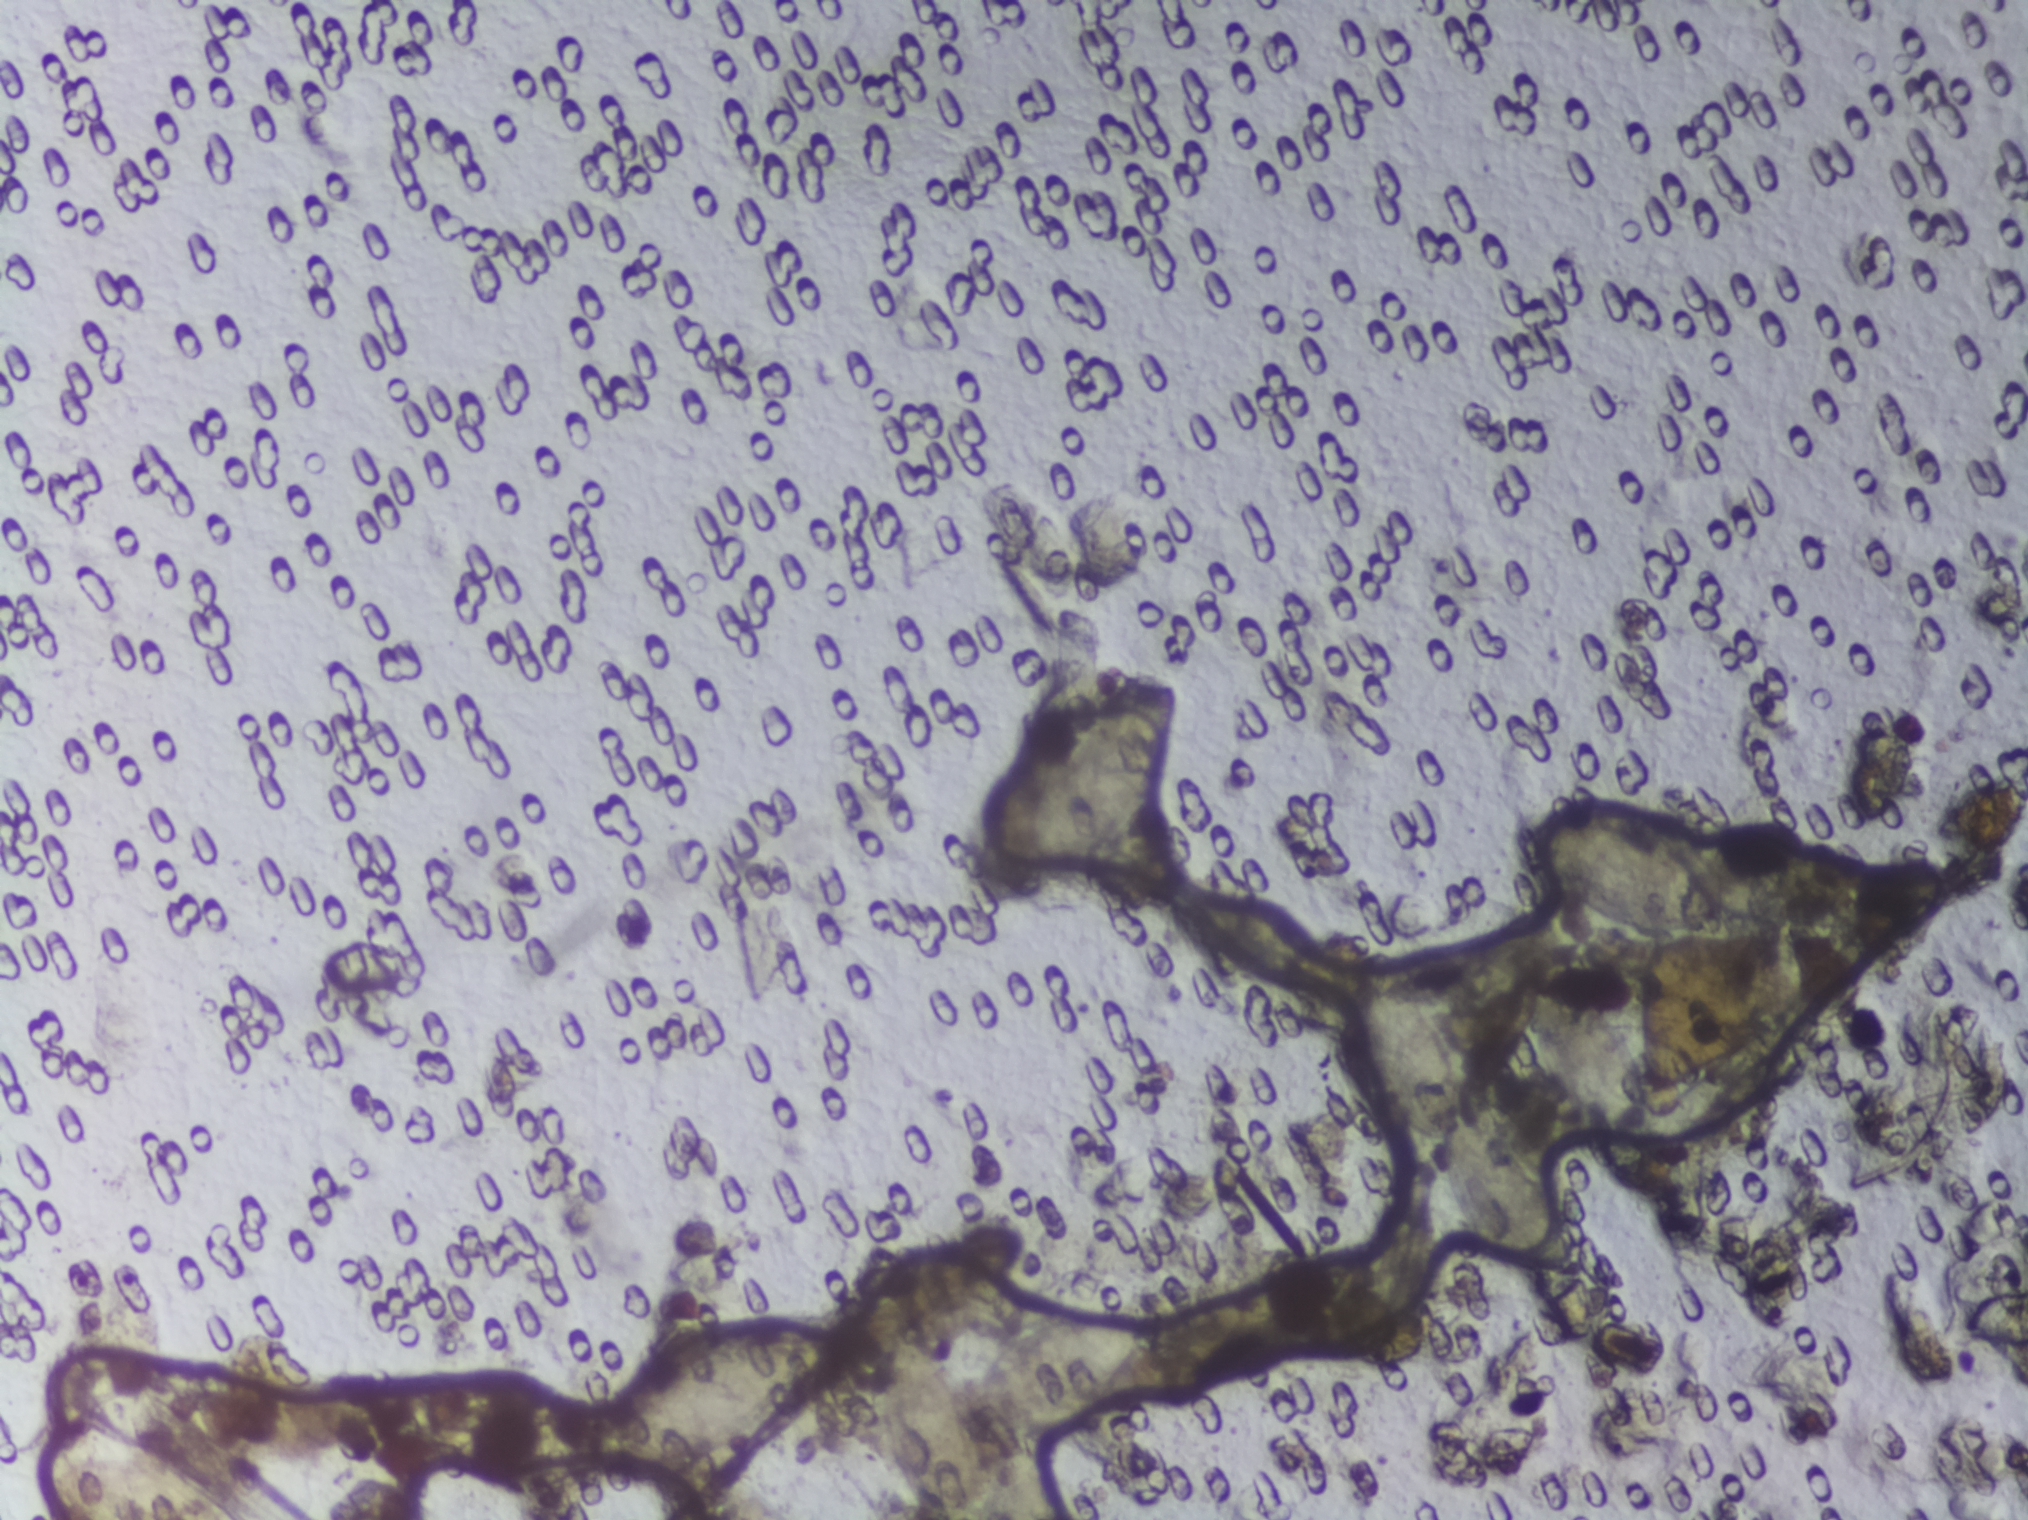
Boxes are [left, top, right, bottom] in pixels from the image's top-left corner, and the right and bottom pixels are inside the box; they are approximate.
{"schistosoma_egg_areas_xyxy_px": [[35, 1457, 236, 1519], [596, 1322, 829, 1479], [873, 1315, 1140, 1519], [983, 677, 1187, 873], [1351, 924, 1655, 1269], [1526, 807, 1870, 939]]} Area 1 reaches the bottom edge of the frame. Area 3 reaches the bottom edge of the frame. Area 5 holds eggs clustered together.
The marked pixels themselves, not the boxes around them, cover about 6.1% of the image. Eggs that touch can end up inside the same outlined area.
Photomicrograph of a urine filtration membrane, 4× objective.